Photomicrograph of a urine filtration membrane, 4× objective.
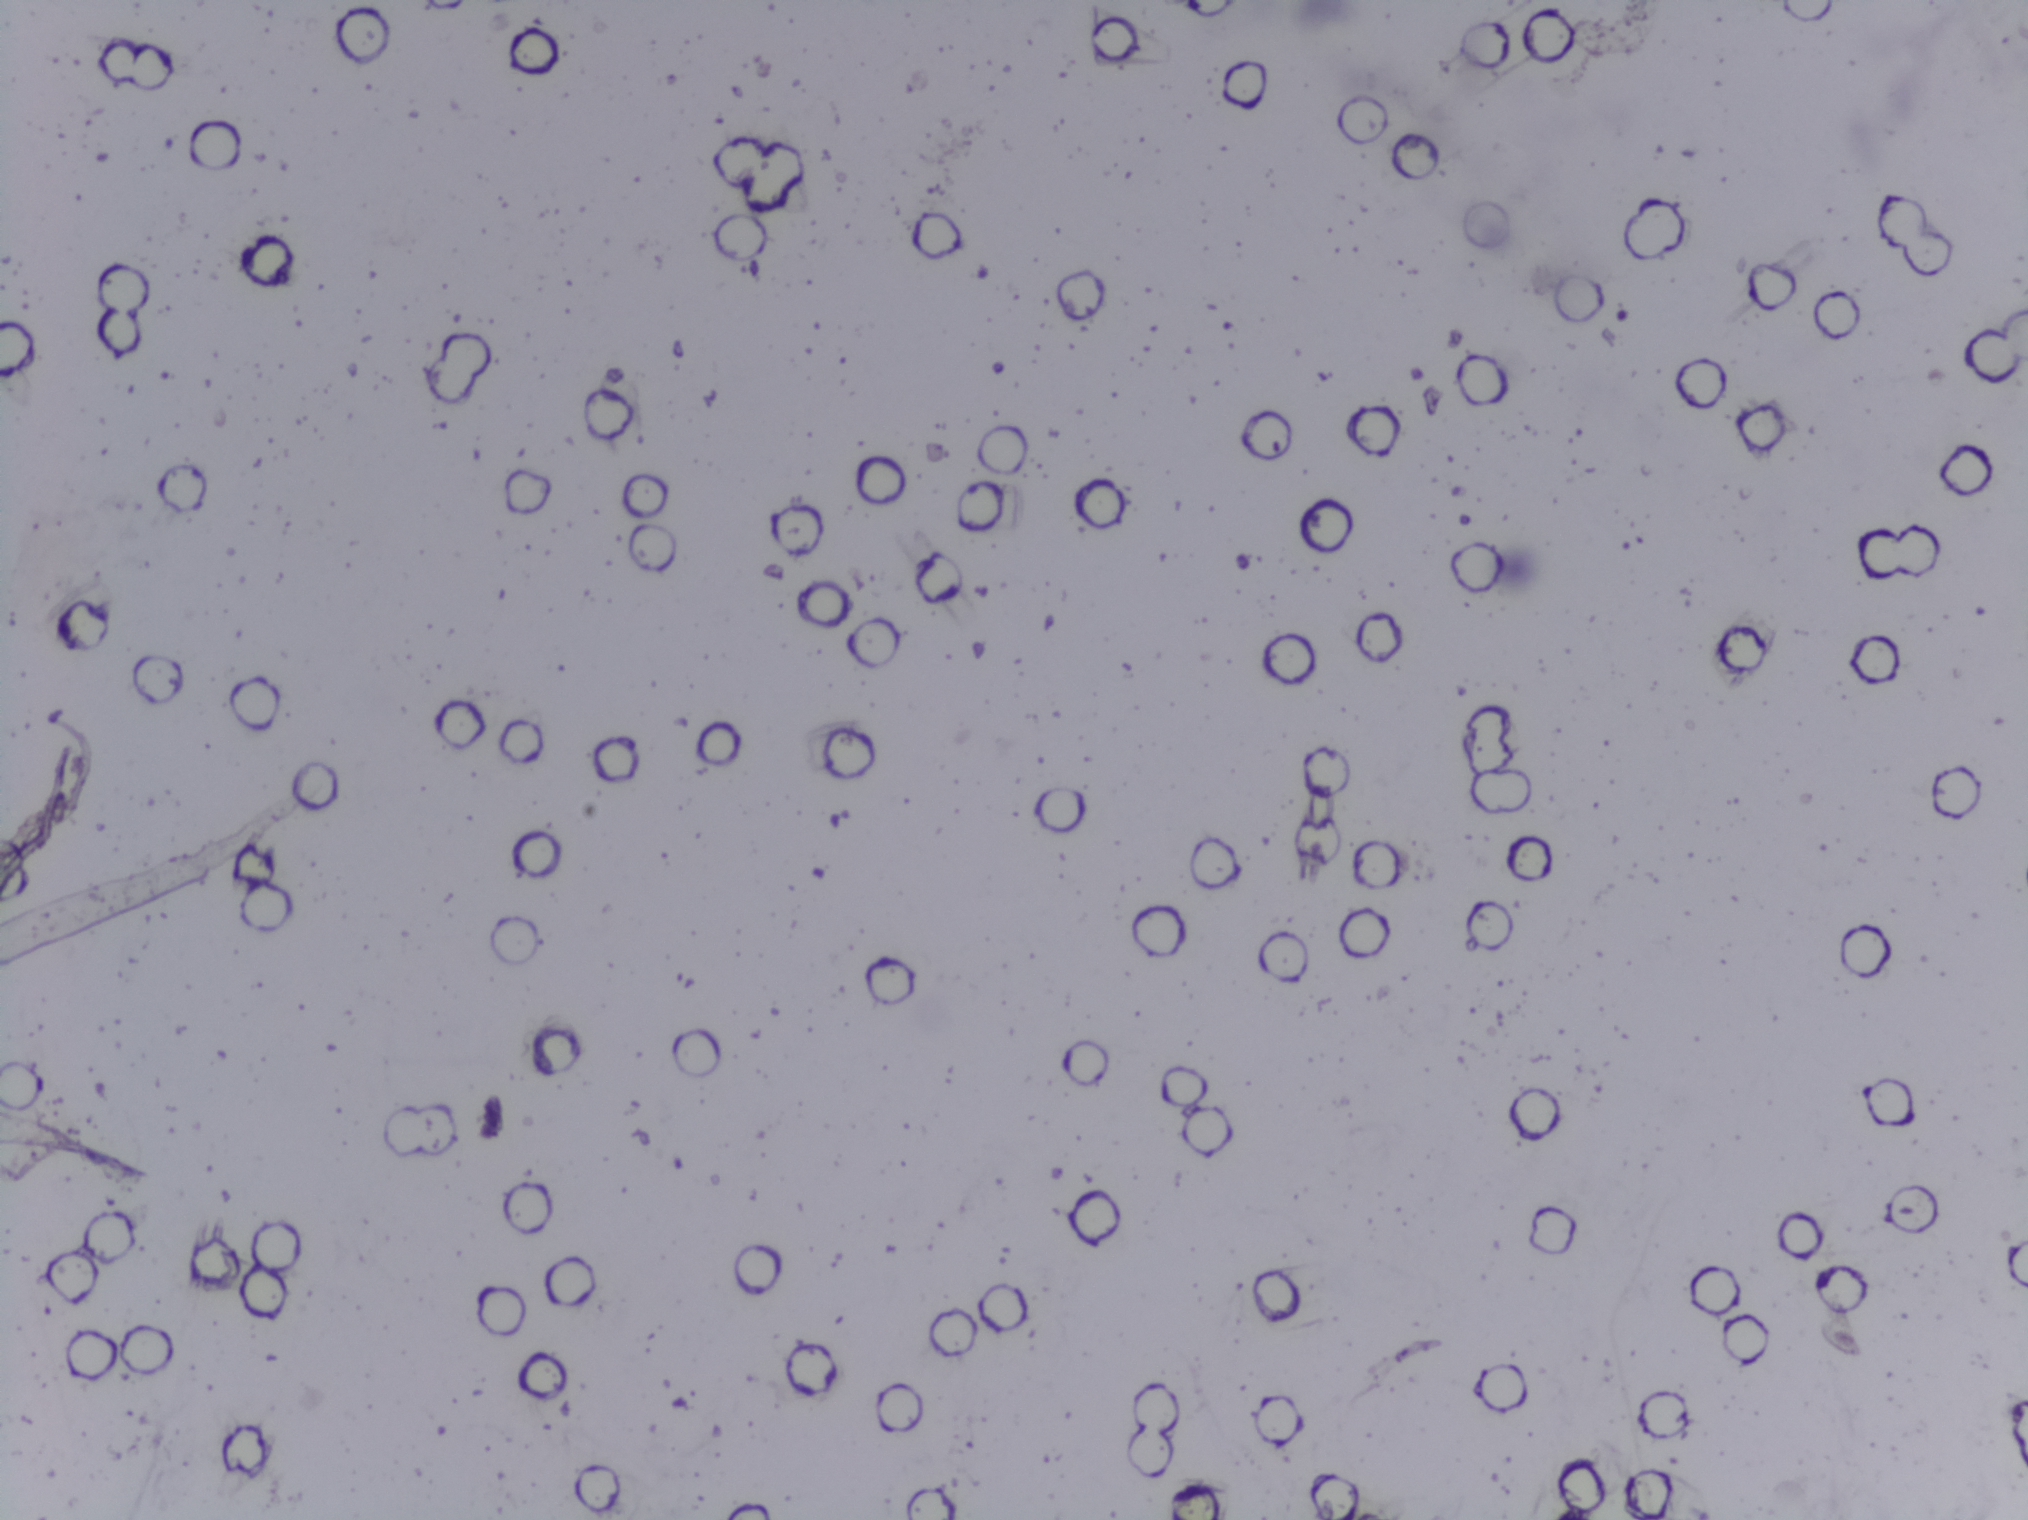
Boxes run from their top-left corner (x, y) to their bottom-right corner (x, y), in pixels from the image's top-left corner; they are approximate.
The expert annotation outlines no Schistosoma egg in this image.